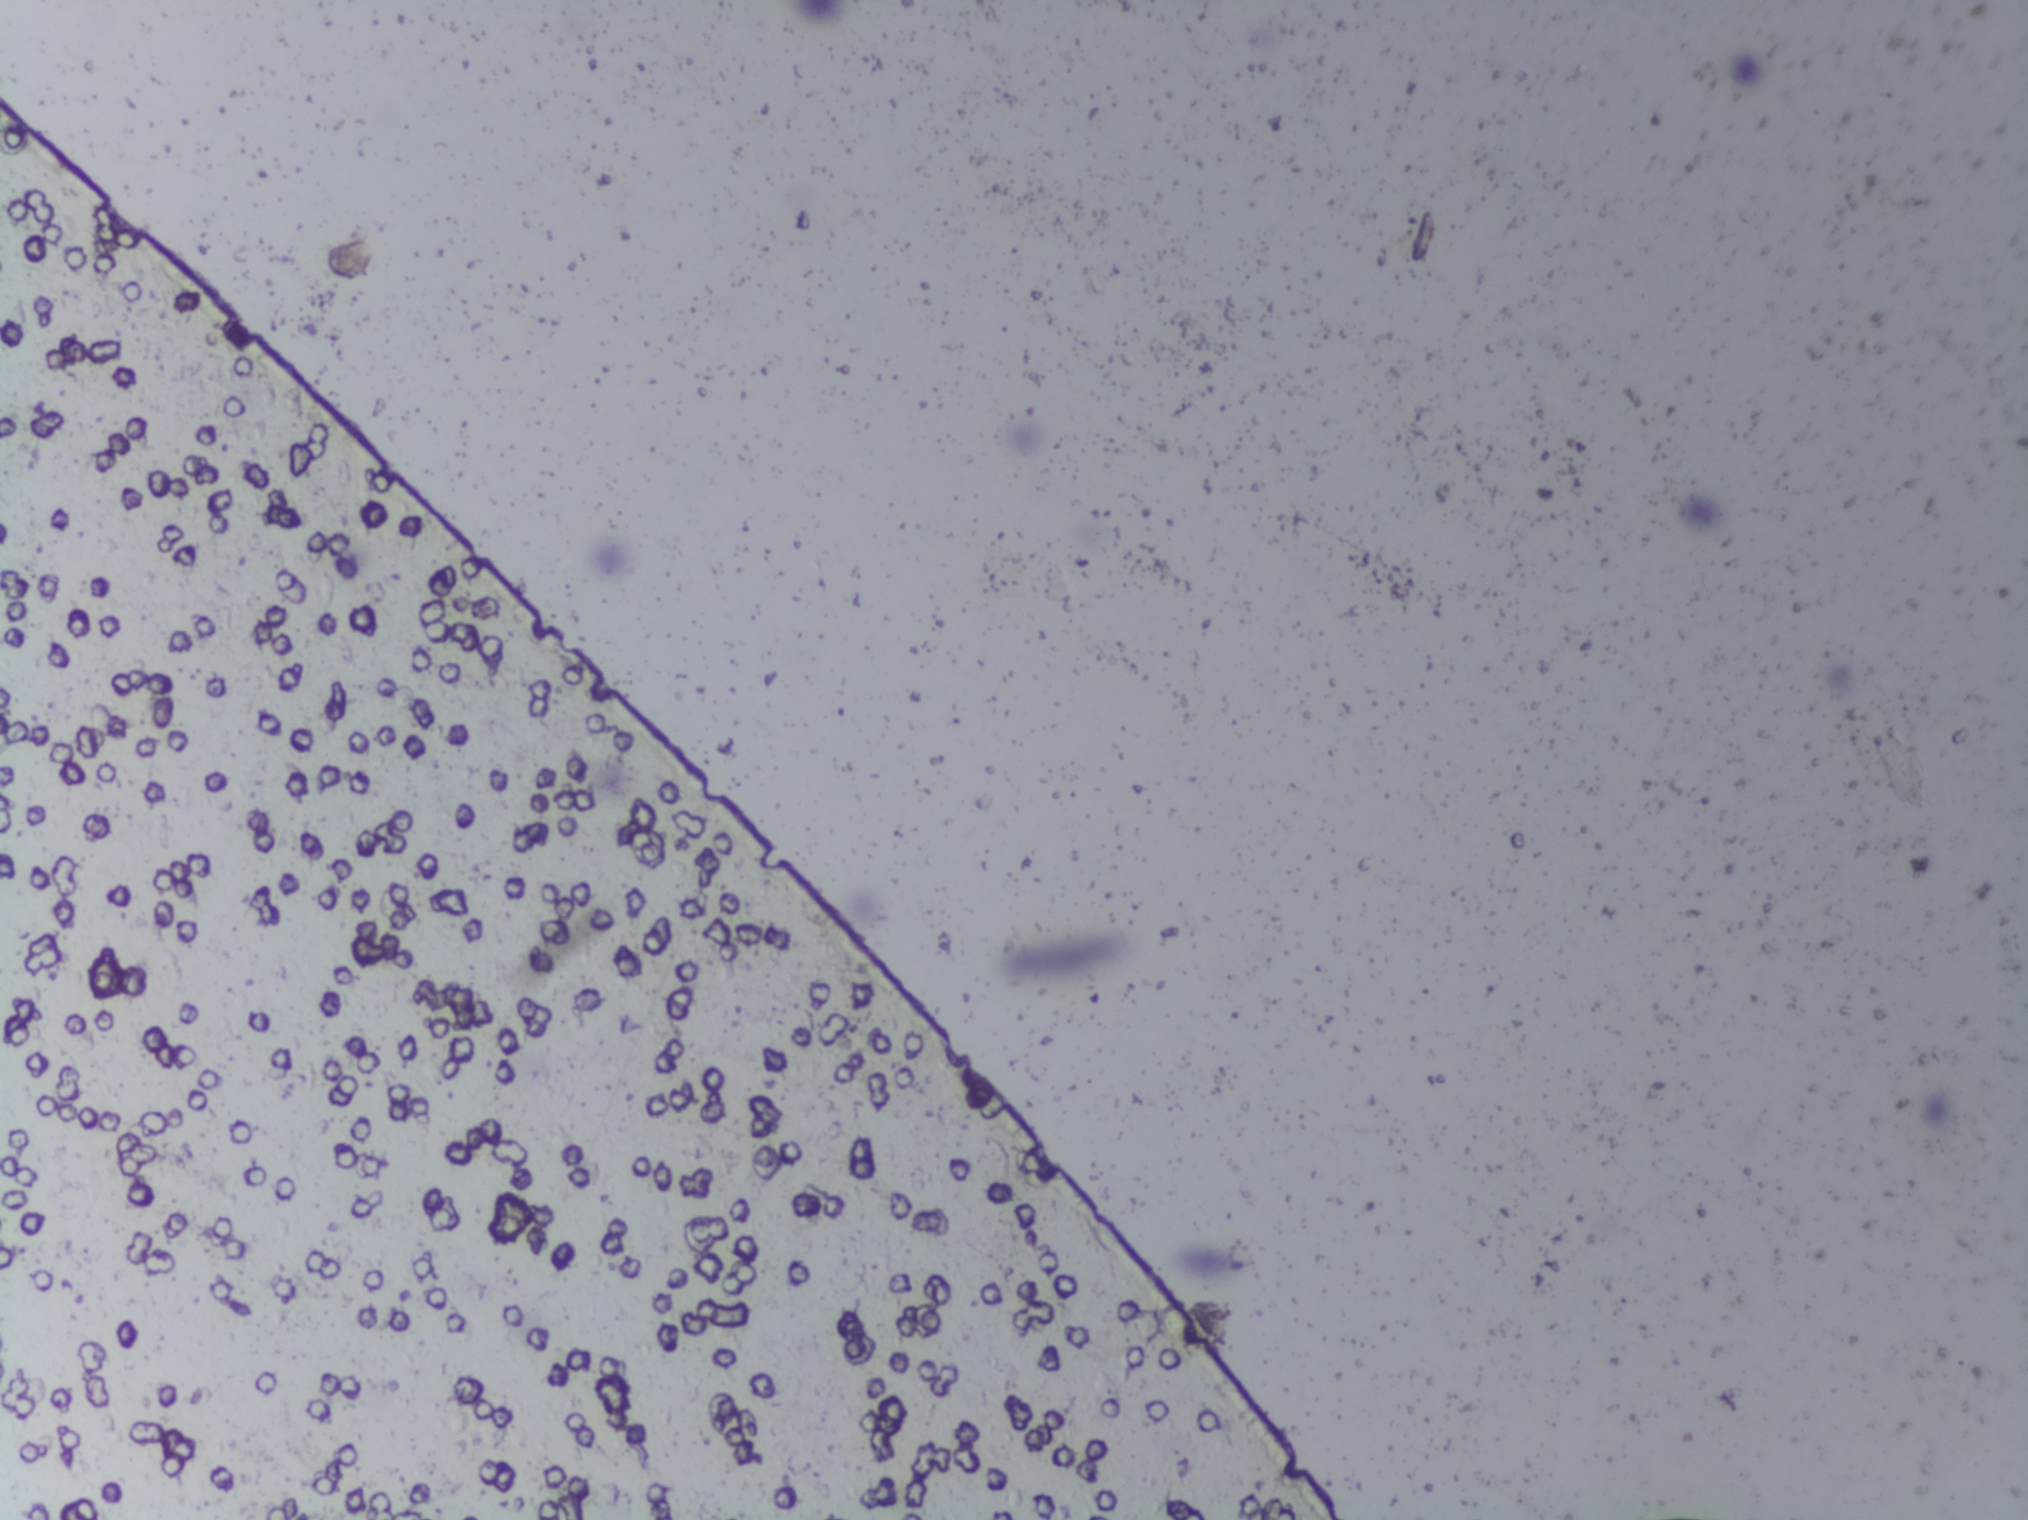
Photomicrograph of a urine filtration membrane, 4× objective. The field of view is about 1.5 mm × 1.1 mm.
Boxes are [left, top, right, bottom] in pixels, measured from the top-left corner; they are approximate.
The expert annotation marks no Schistosoma egg in this field of view.